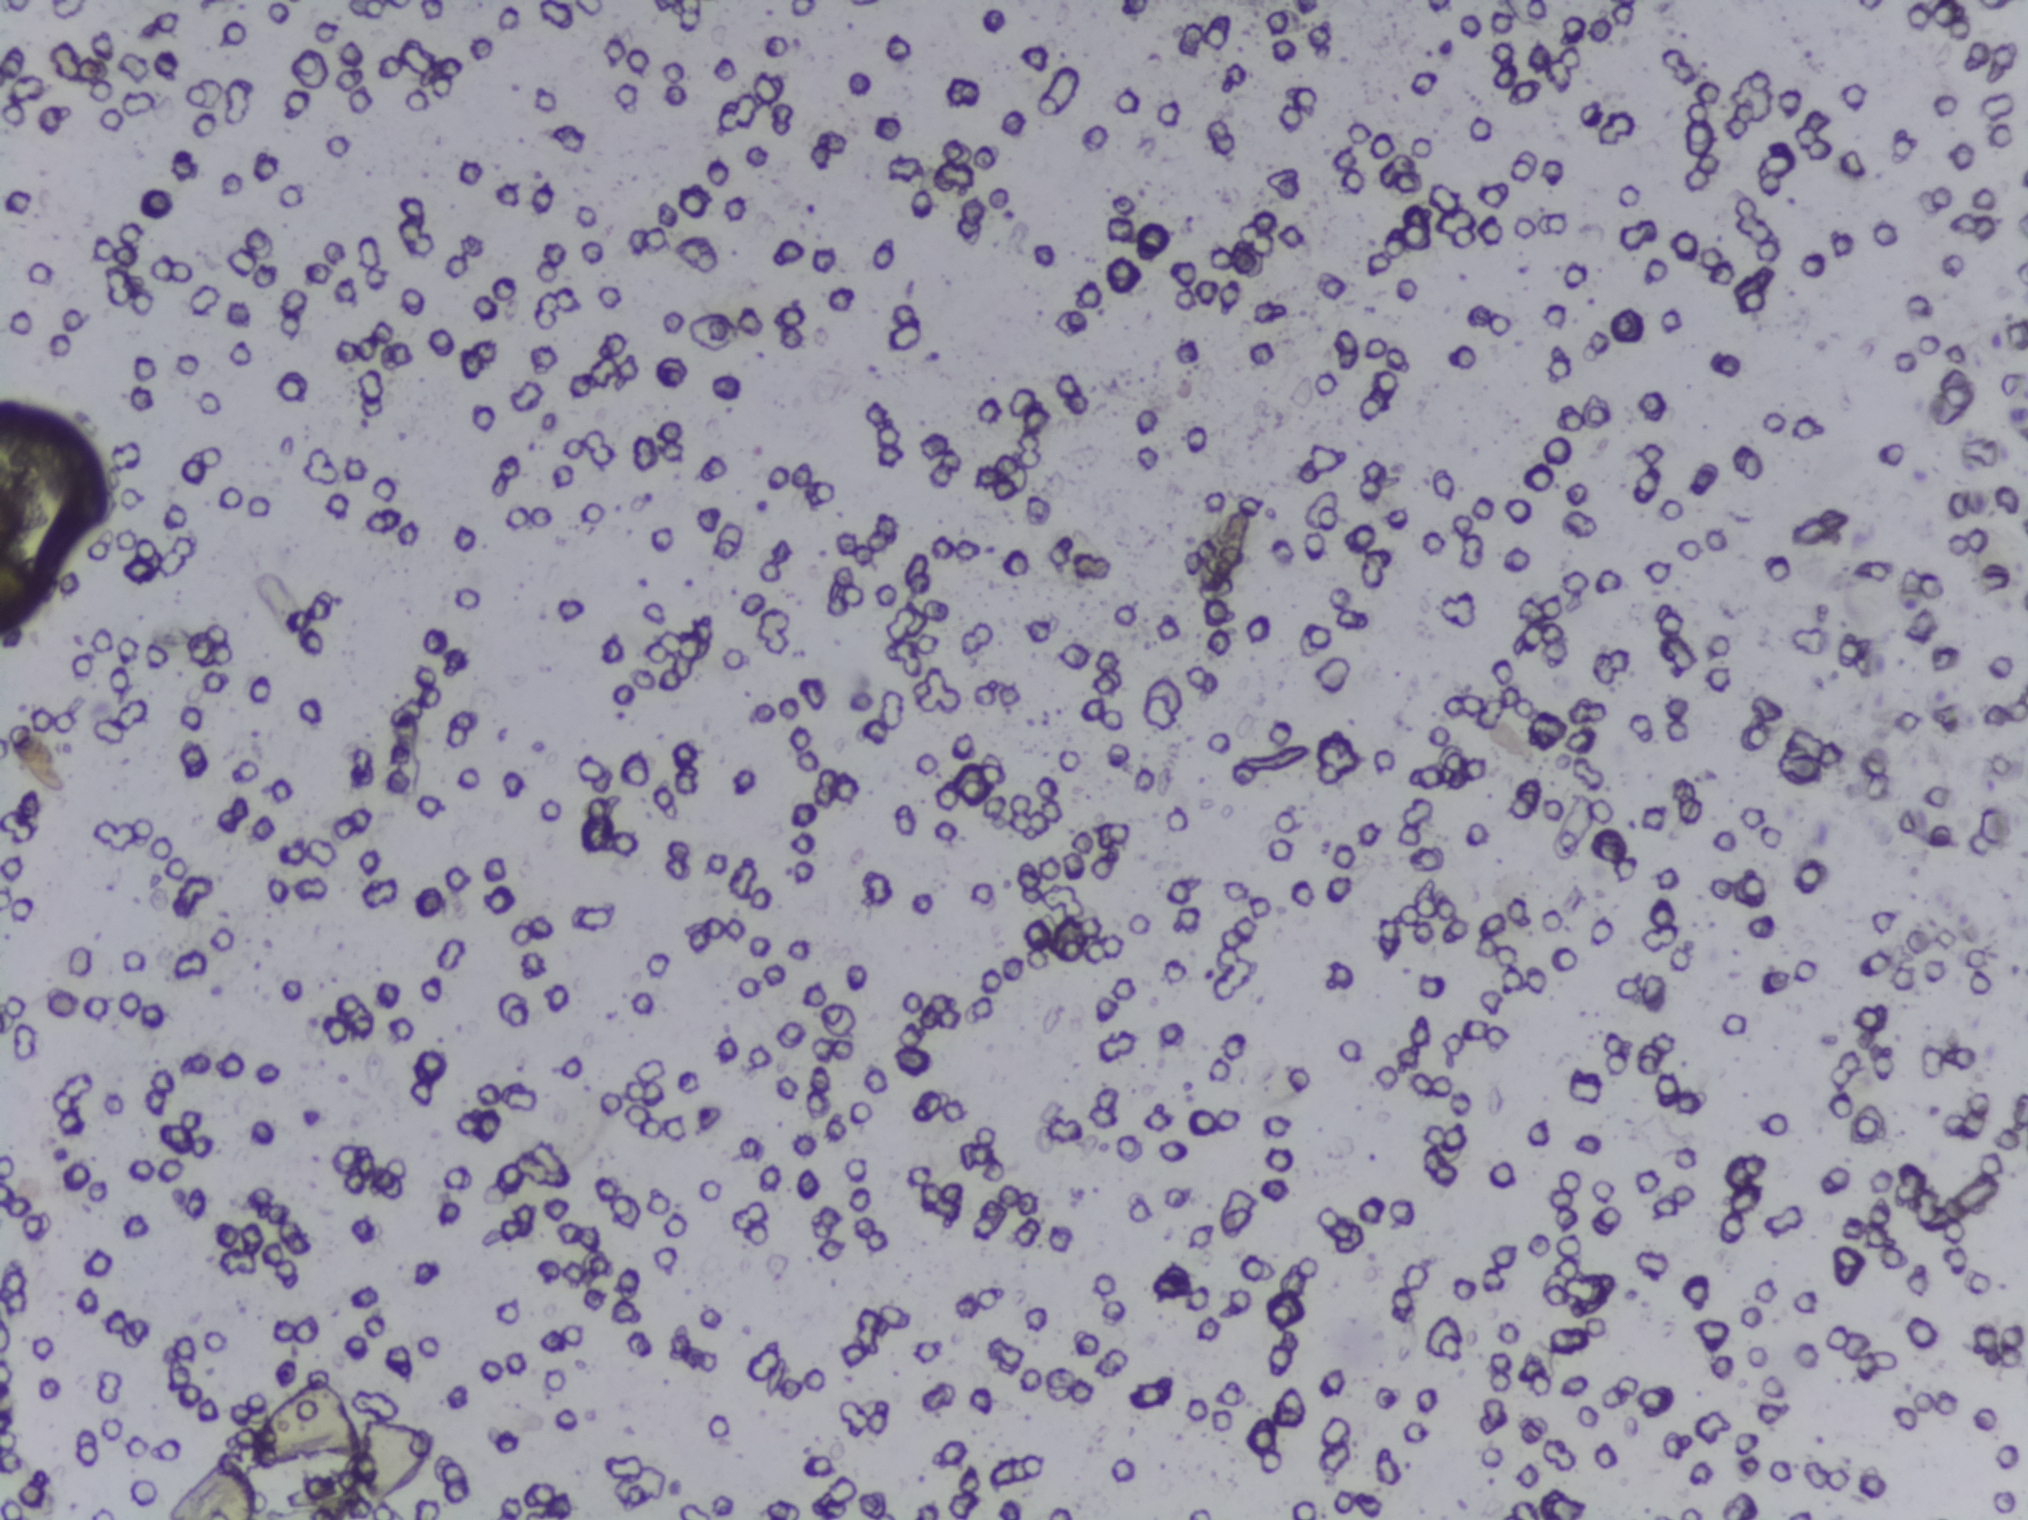
One field of view of a urine filter membrane, 4× objective, 2028 × 1520 pixels.
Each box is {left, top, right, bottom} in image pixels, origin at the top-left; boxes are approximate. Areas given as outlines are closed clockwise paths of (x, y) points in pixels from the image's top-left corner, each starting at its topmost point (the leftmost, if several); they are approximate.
No Schistosoma egg is outlined in this image's expert annotation.